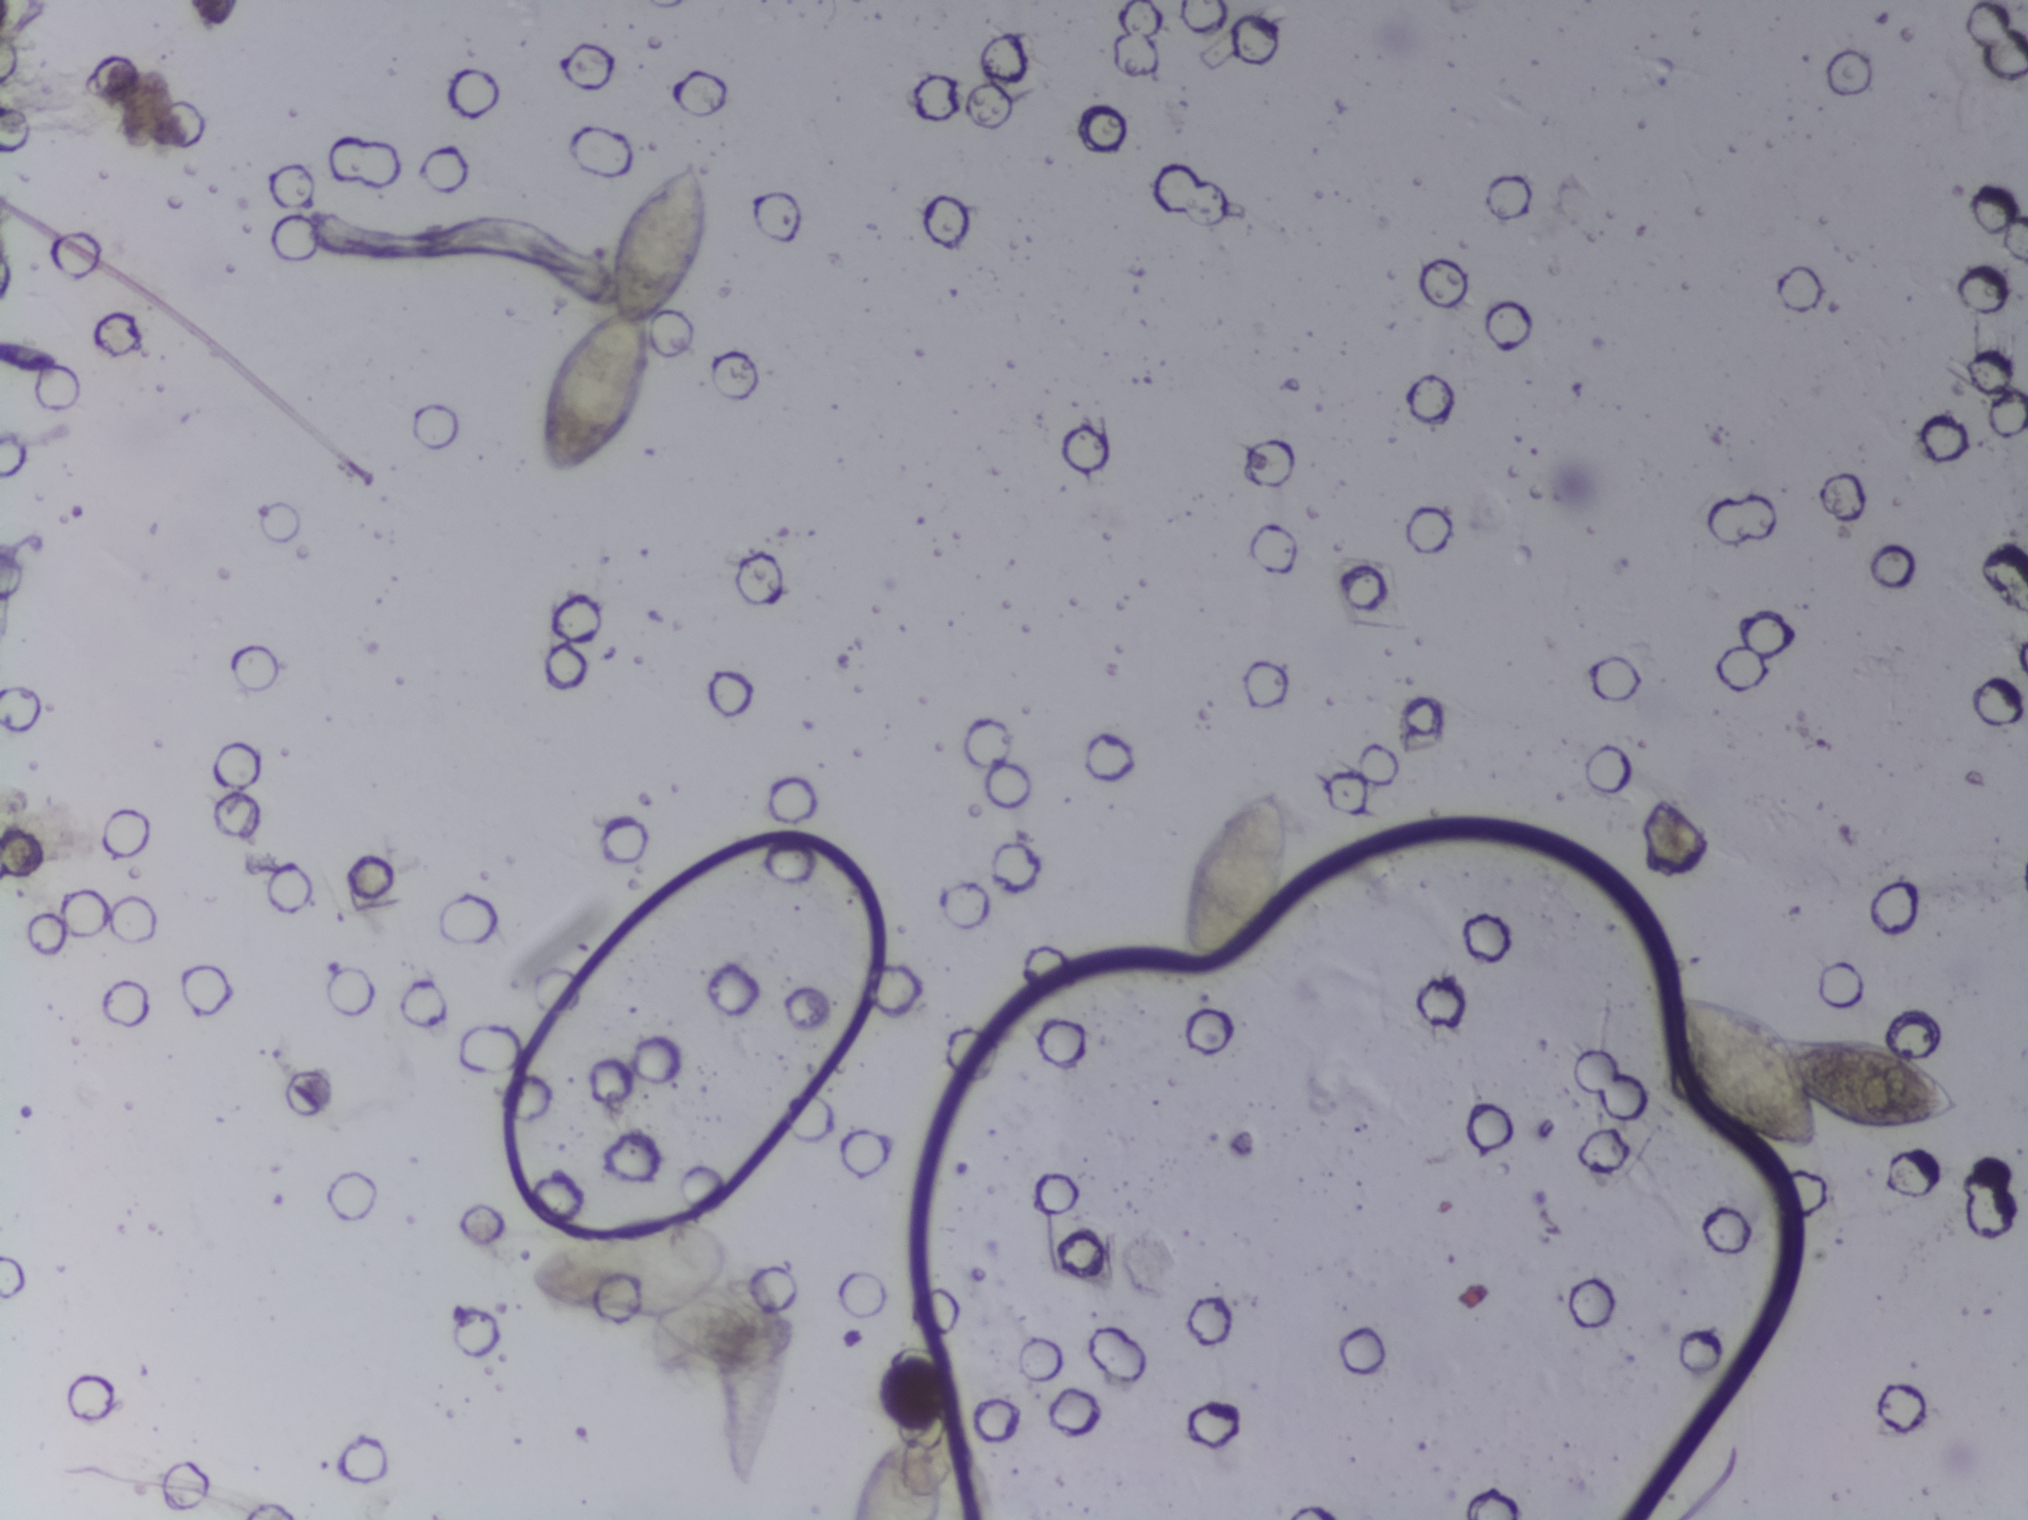
Microscope photograph (4× objective) of a membrane that a urine sample was filtered through.
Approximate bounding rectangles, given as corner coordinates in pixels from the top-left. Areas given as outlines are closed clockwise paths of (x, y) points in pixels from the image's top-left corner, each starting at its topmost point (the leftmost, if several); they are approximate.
Five areas of this image are outlined as Schistosoma eggs, from left to right: box (x1=530, y1=1212, x2=736, y2=1318); outline (691, 153), (709, 197), (707, 247), (697, 270), (647, 323), (651, 354), (628, 424), (594, 463), (568, 475), (551, 474), (541, 452), (541, 402), (563, 349), (612, 311), (605, 261), (620, 215), (645, 186); box (x1=848, y1=1426, x2=943, y2=1519) (reaching the bottom edge of the frame); box (x1=1175, y1=778, x2=1291, y2=981); box (x1=1671, y1=988, x2=1962, y2=1150). Marked pixels, not the boxes and the outline around them: about 3.0% of the image. Eggs that touch can end up inside the same outlined area.